Photograph from an automated digital microscope: urine filter membrane, 4× objective.
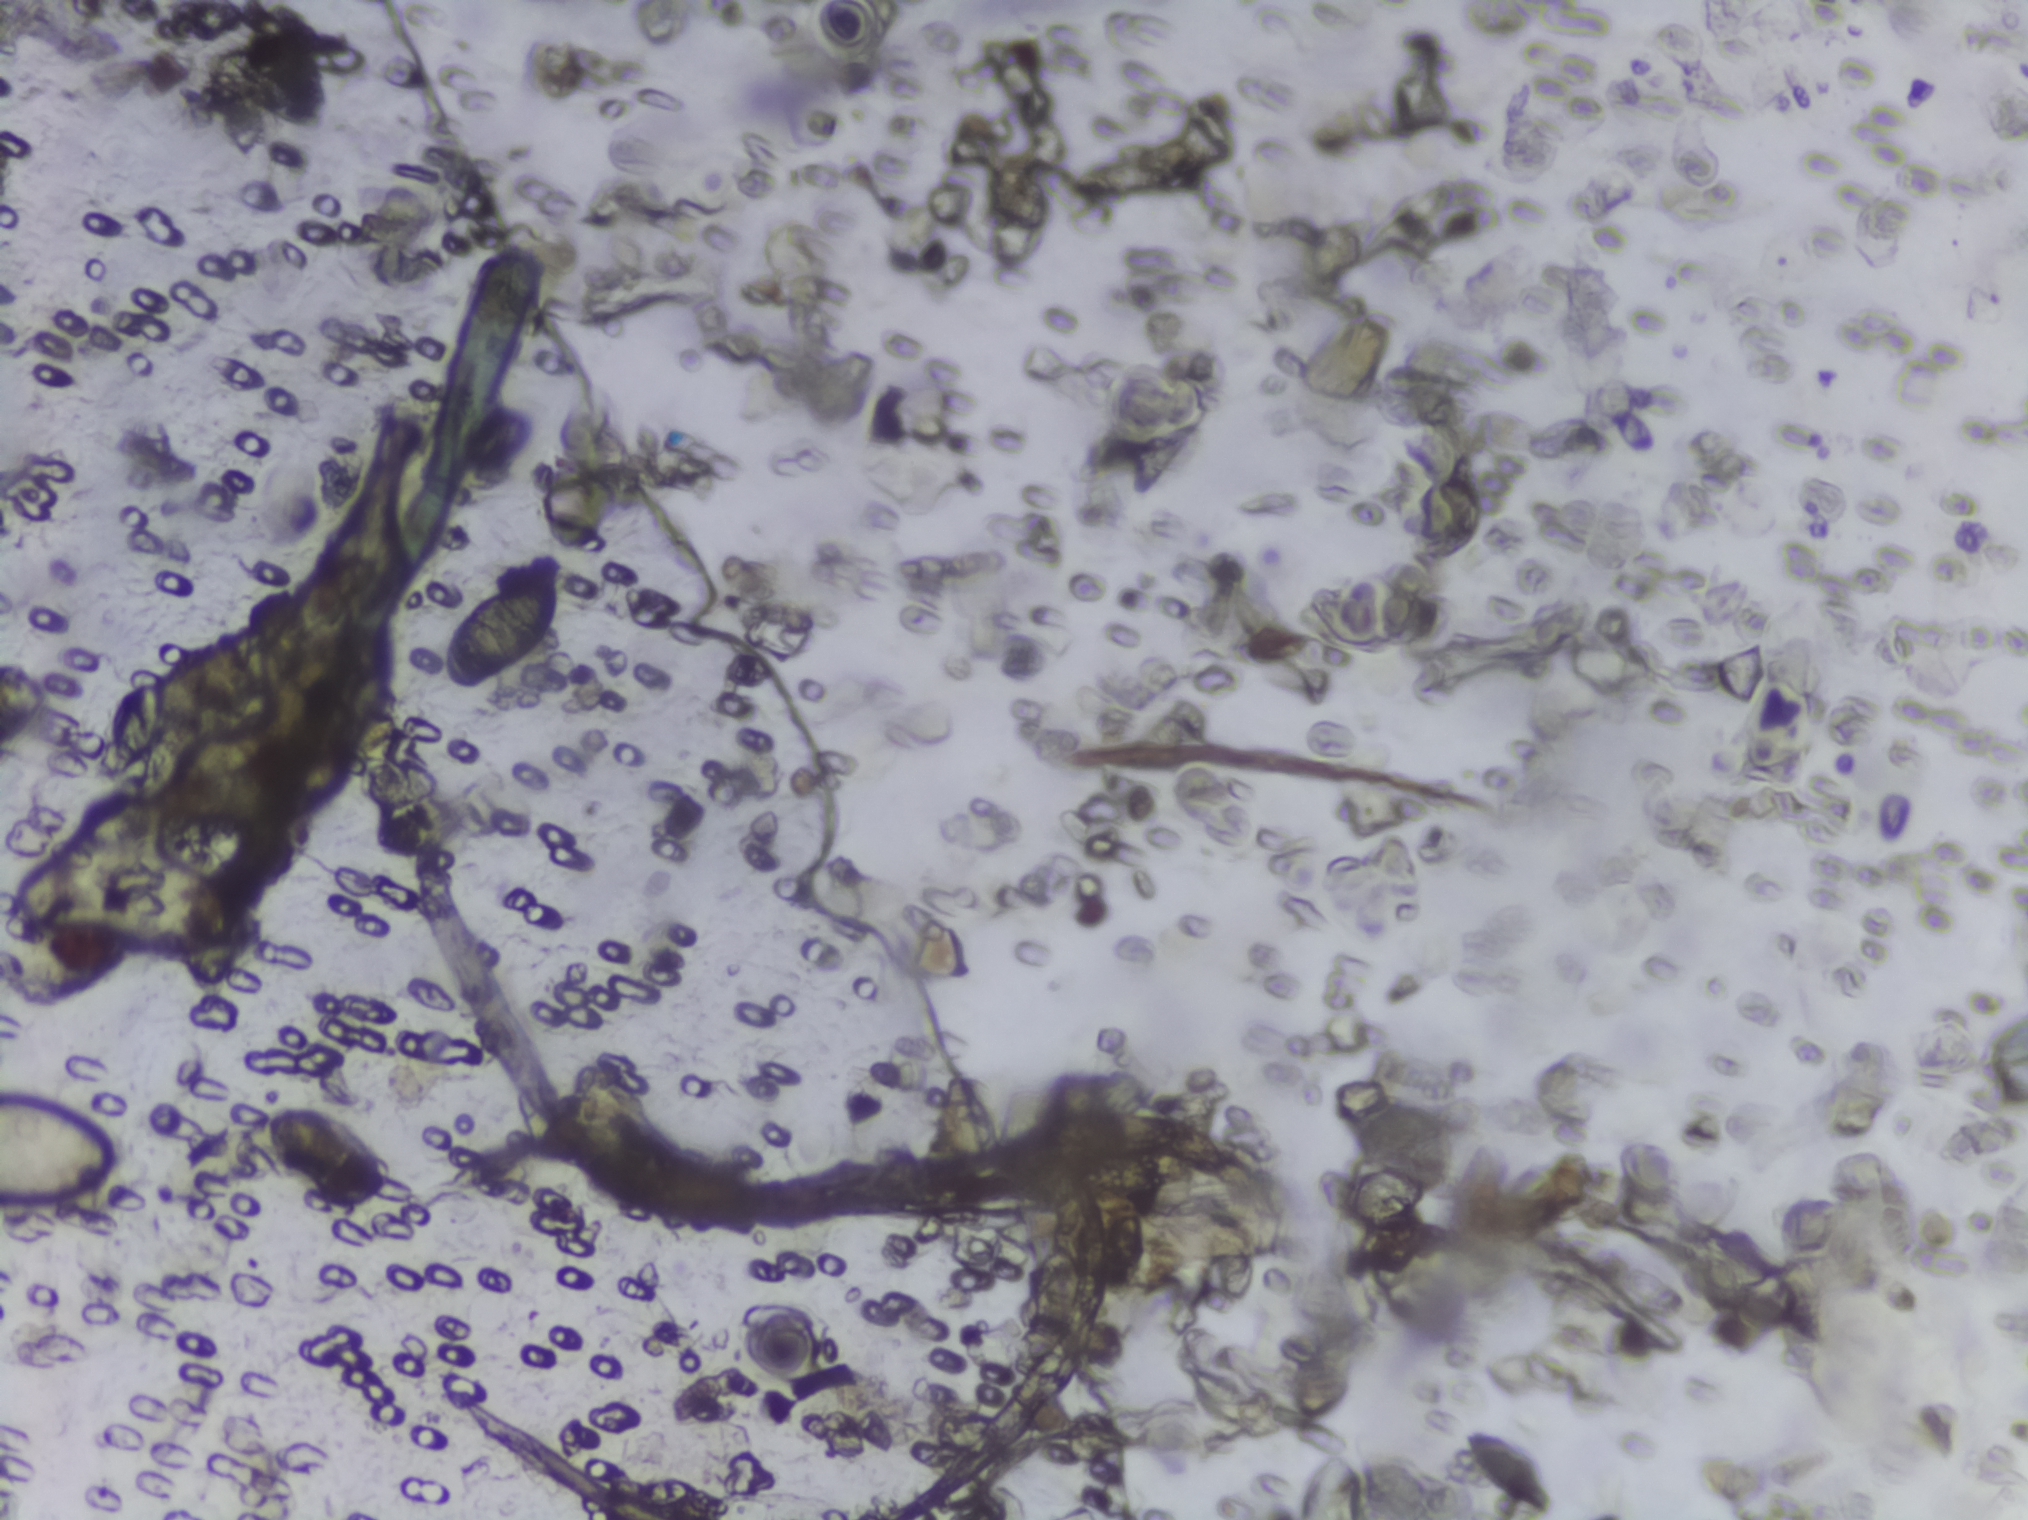
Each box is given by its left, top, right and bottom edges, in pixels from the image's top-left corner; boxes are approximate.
The expert annotation outlines Schistosoma eggs at (left=0, top=1084, right=122, bottom=1217) (reaching the left edge of the frame); (left=258, top=1102, right=384, bottom=1210); (left=446, top=569, right=567, bottom=697) (left to right). Eggs that touch can end up inside the same outlined area.